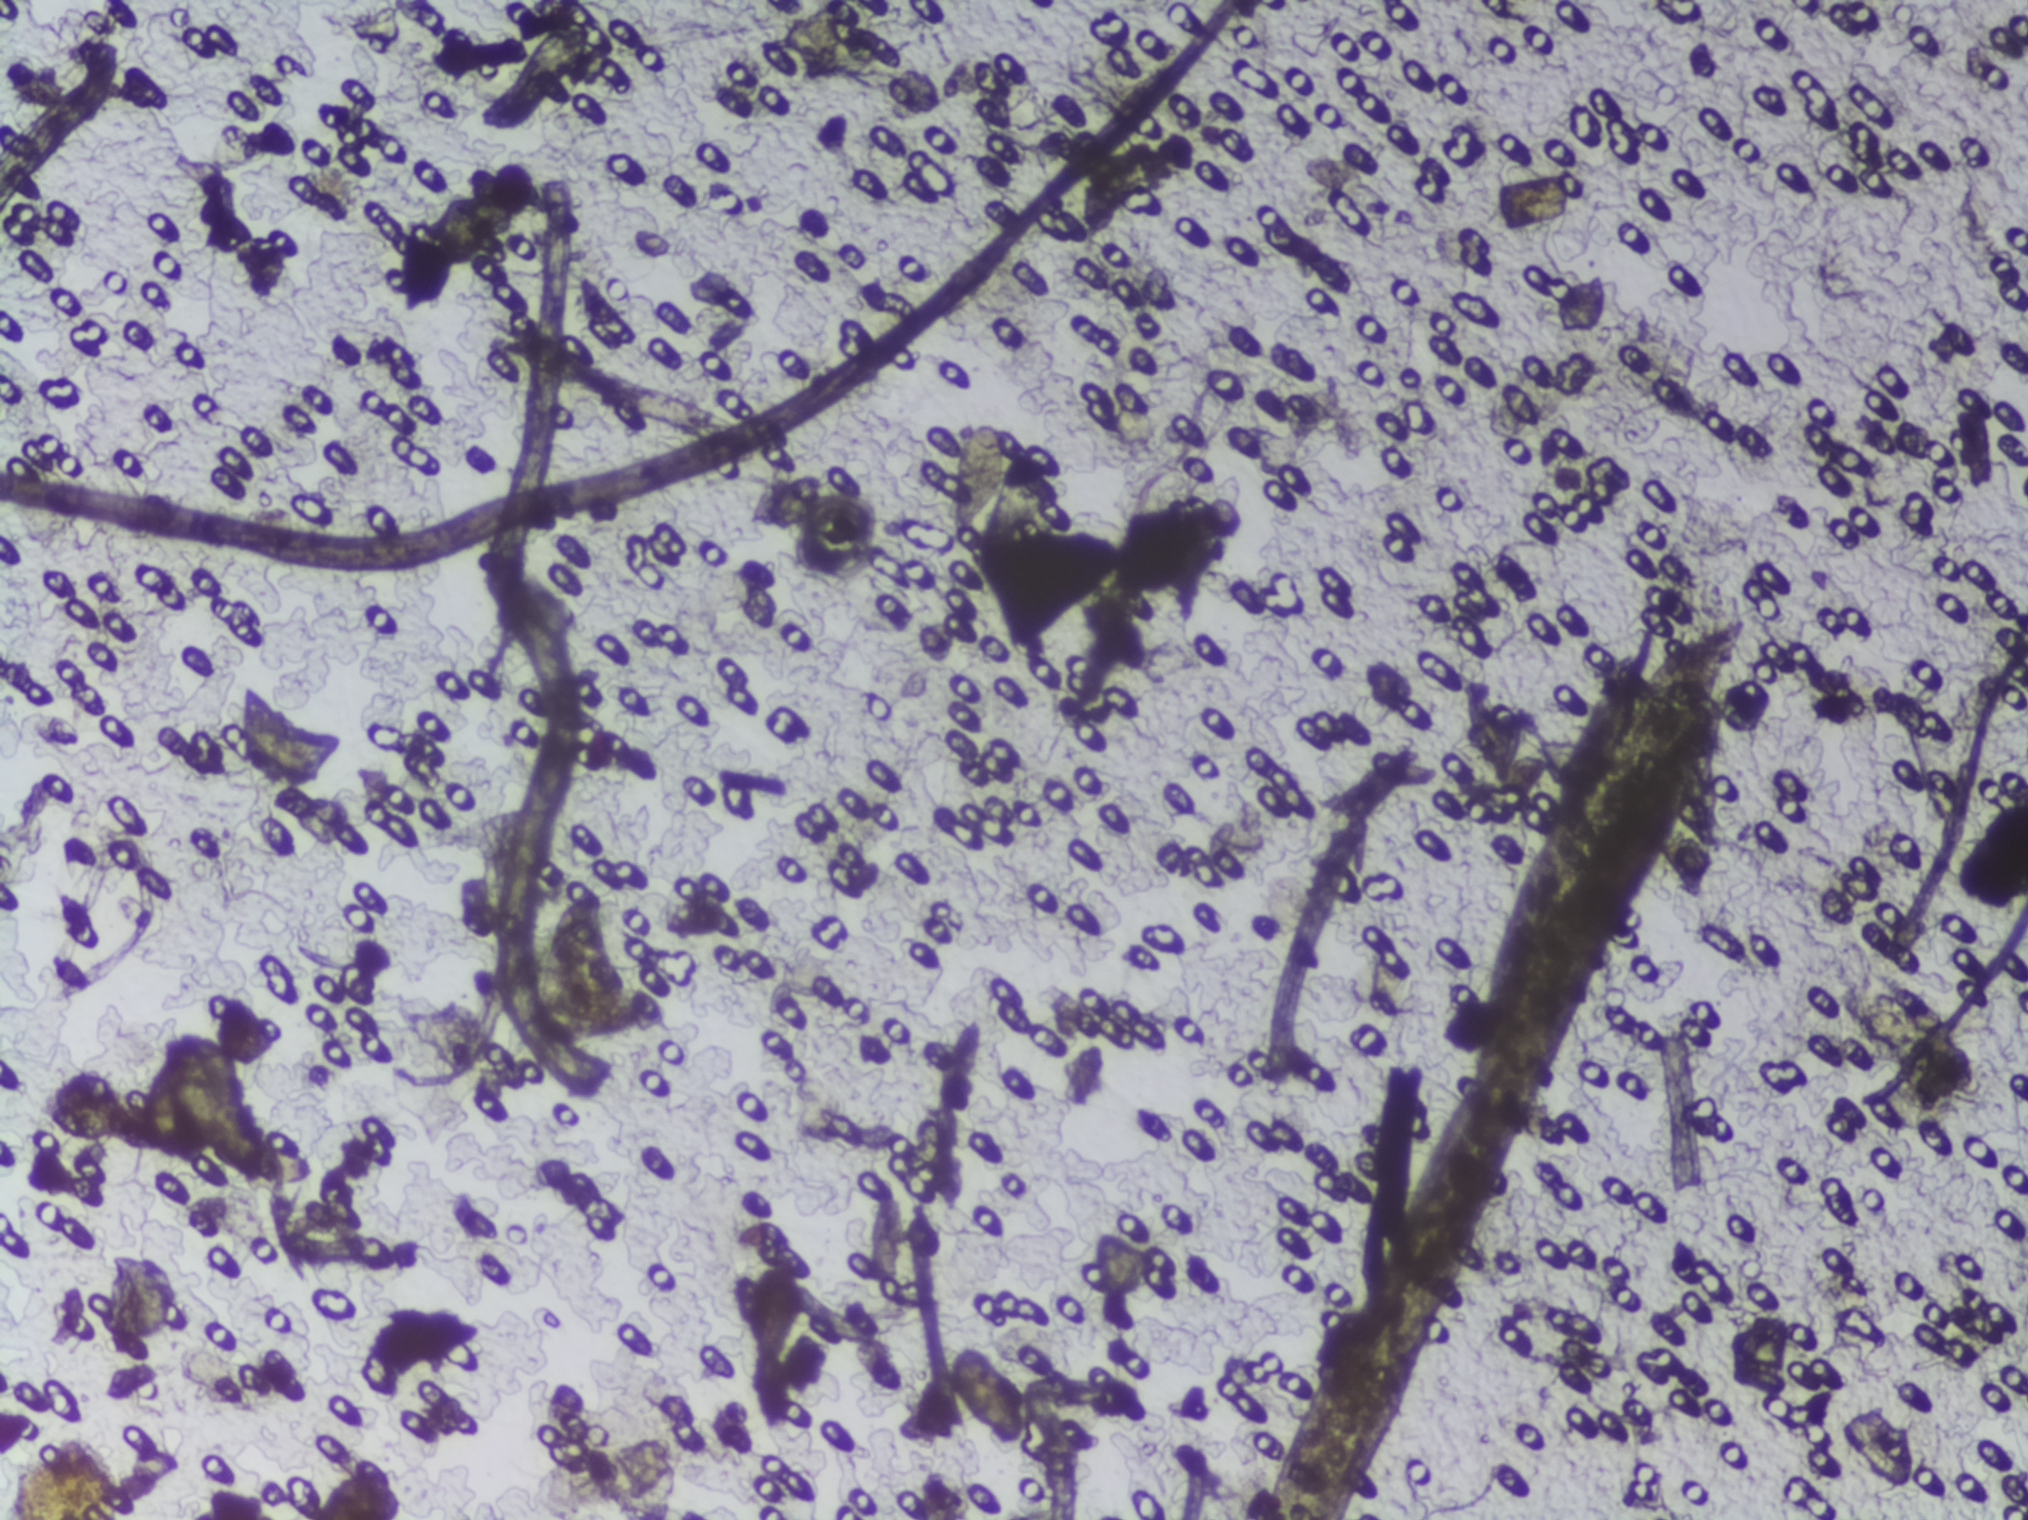
Photograph from an automated digital microscope: urine filter membrane, 4× objective.
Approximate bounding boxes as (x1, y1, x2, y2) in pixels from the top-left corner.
No Schistosoma egg is outlined in this image's expert annotation.